Microscope photograph (4× objective) of a membrane that a urine sample was filtered through.
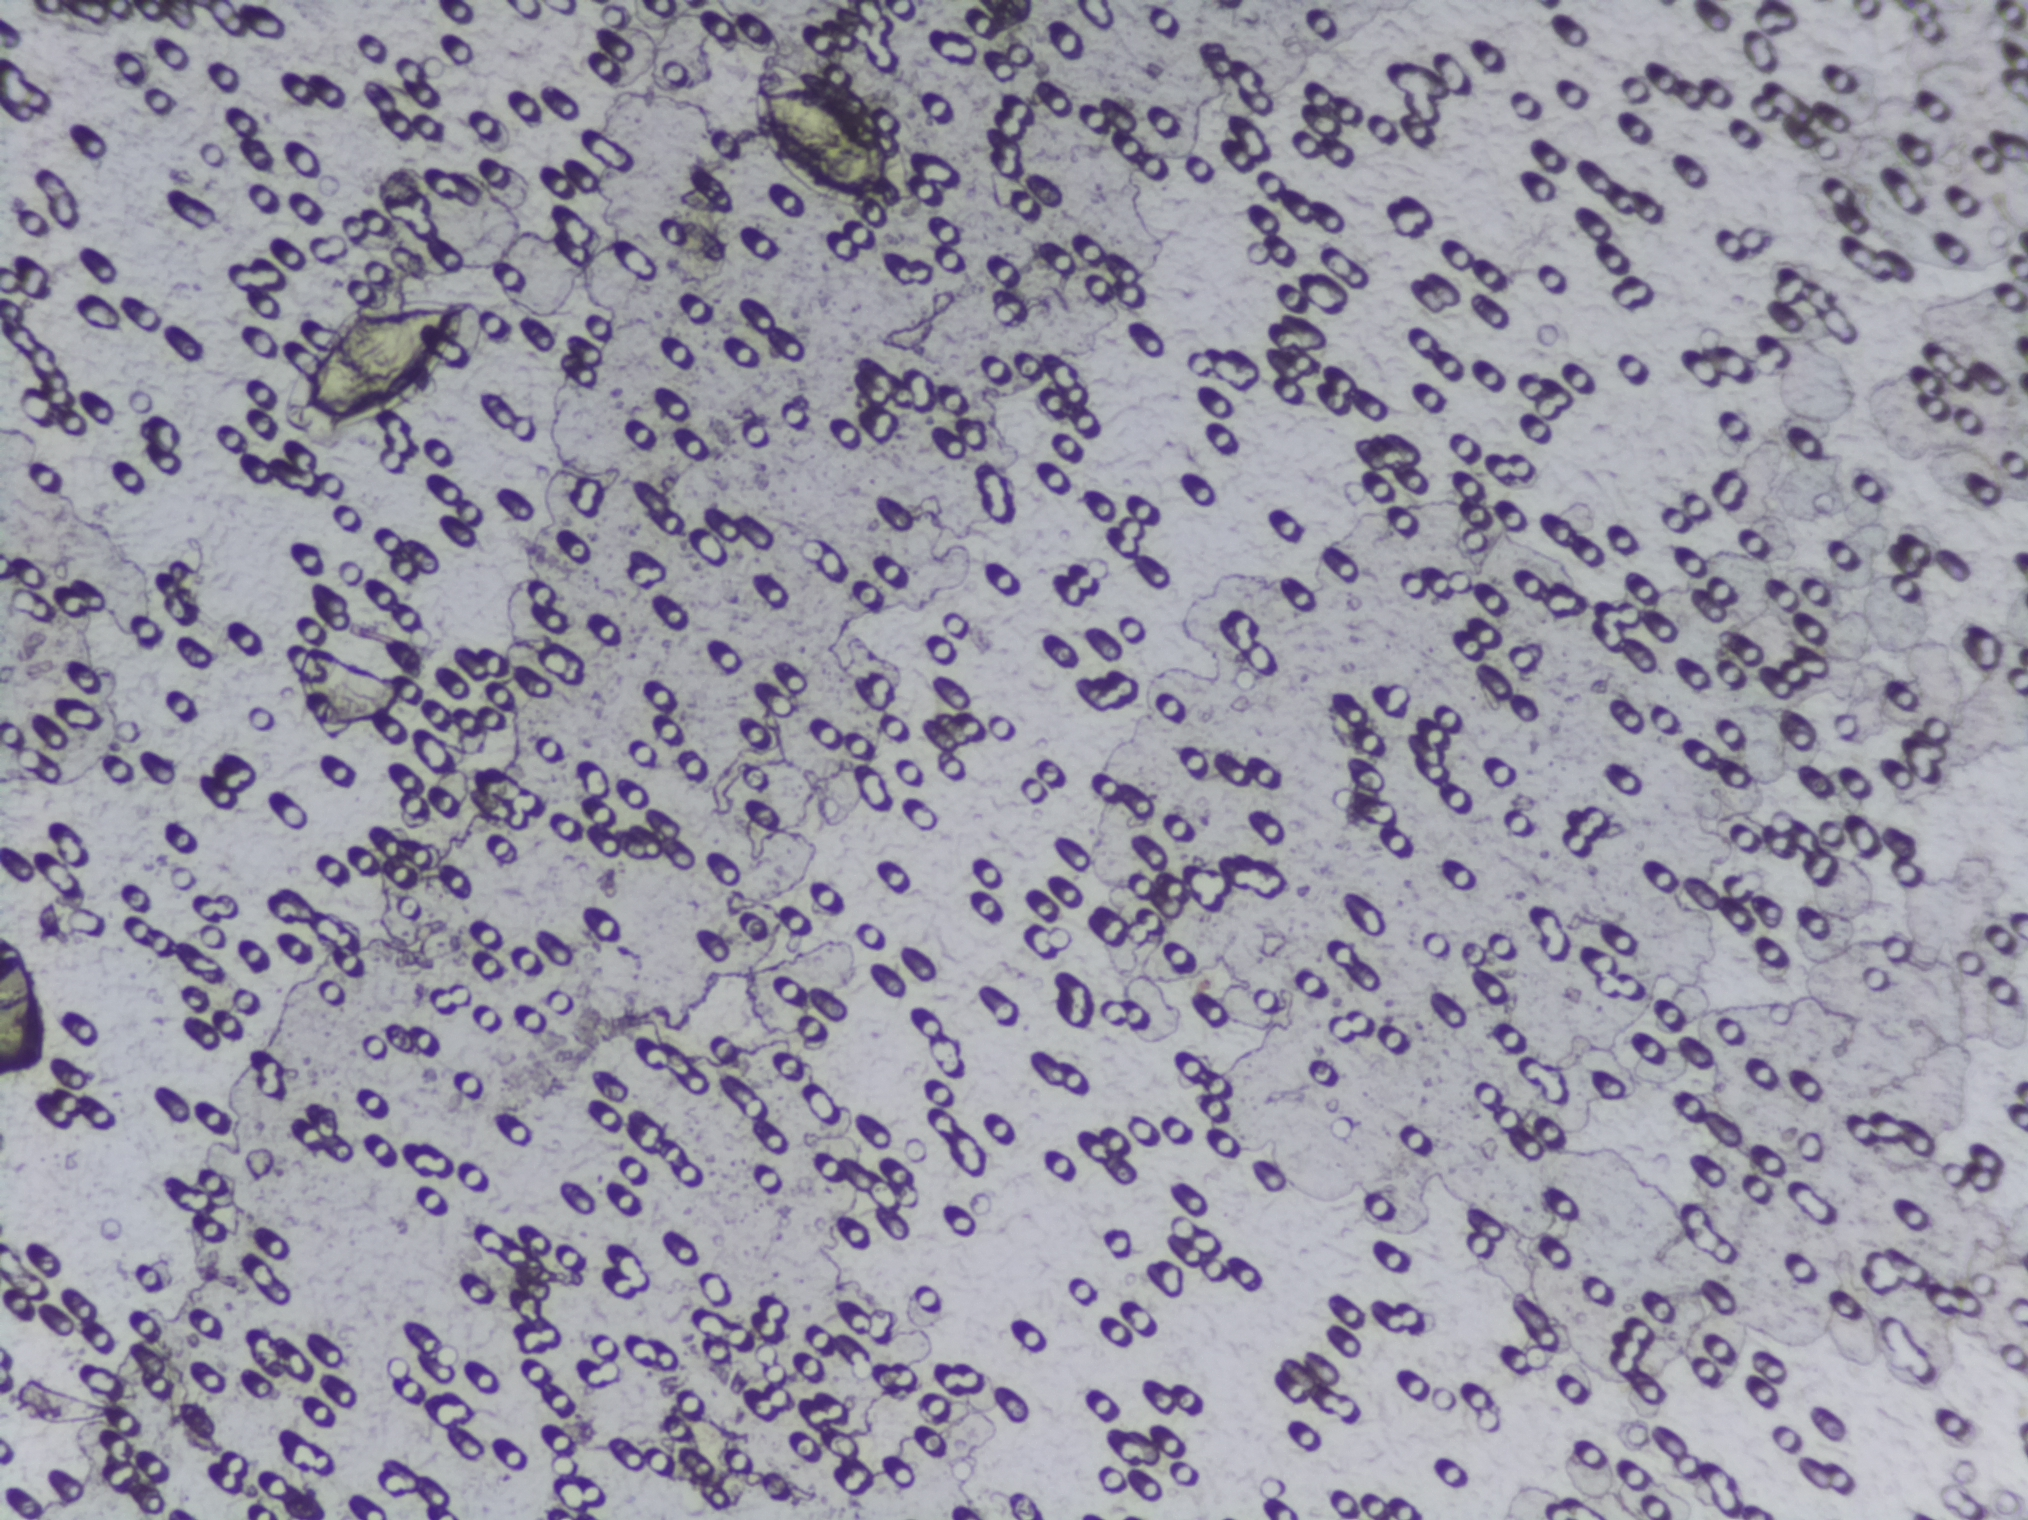
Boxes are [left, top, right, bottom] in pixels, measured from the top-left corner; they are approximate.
Schistosoma eggs are outlined in the expert annotation at [0, 929, 80, 1078] (reaching the left edge of the frame); [270, 282, 482, 442]; [739, 57, 926, 215] (left to right). Eggs that touch can end up inside the same outlined area.